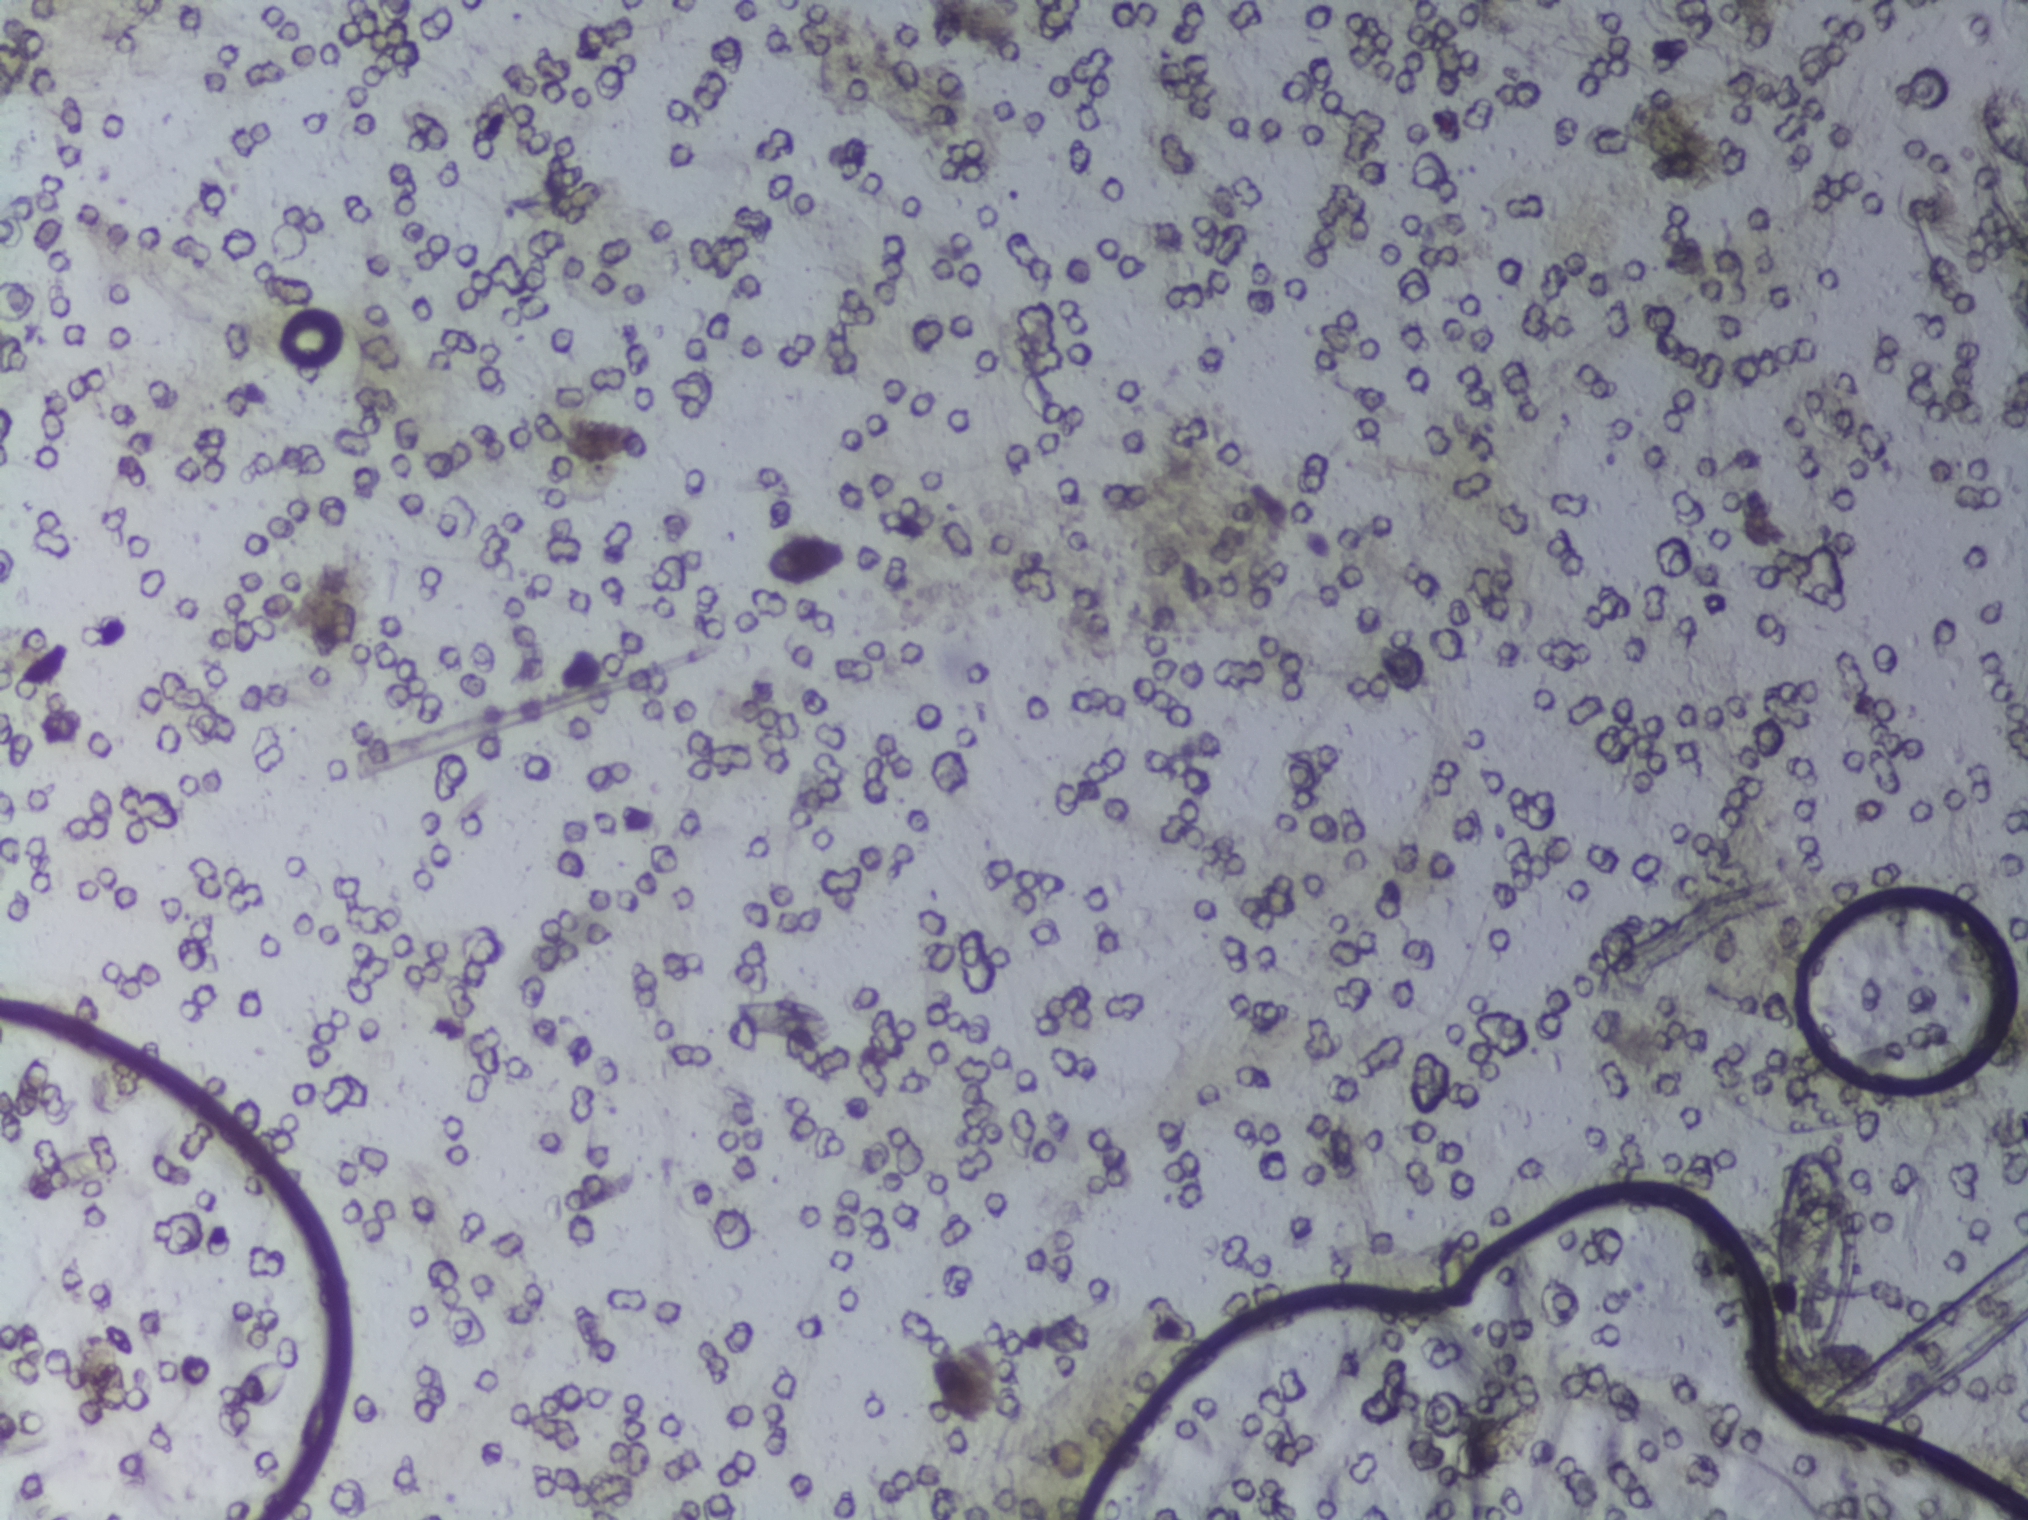
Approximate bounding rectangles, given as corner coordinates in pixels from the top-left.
Areas outlined as Schistosoma eggs:
1. (x1=1780, y1=1150, x2=1852, y2=1359)
About 0.4% of the image's pixels are marked (the marked pixels themselves, not the box around them). Eggs that touch can end up inside the same outlined area.
Photomicrograph of a urine filtration membrane, 4× objective.